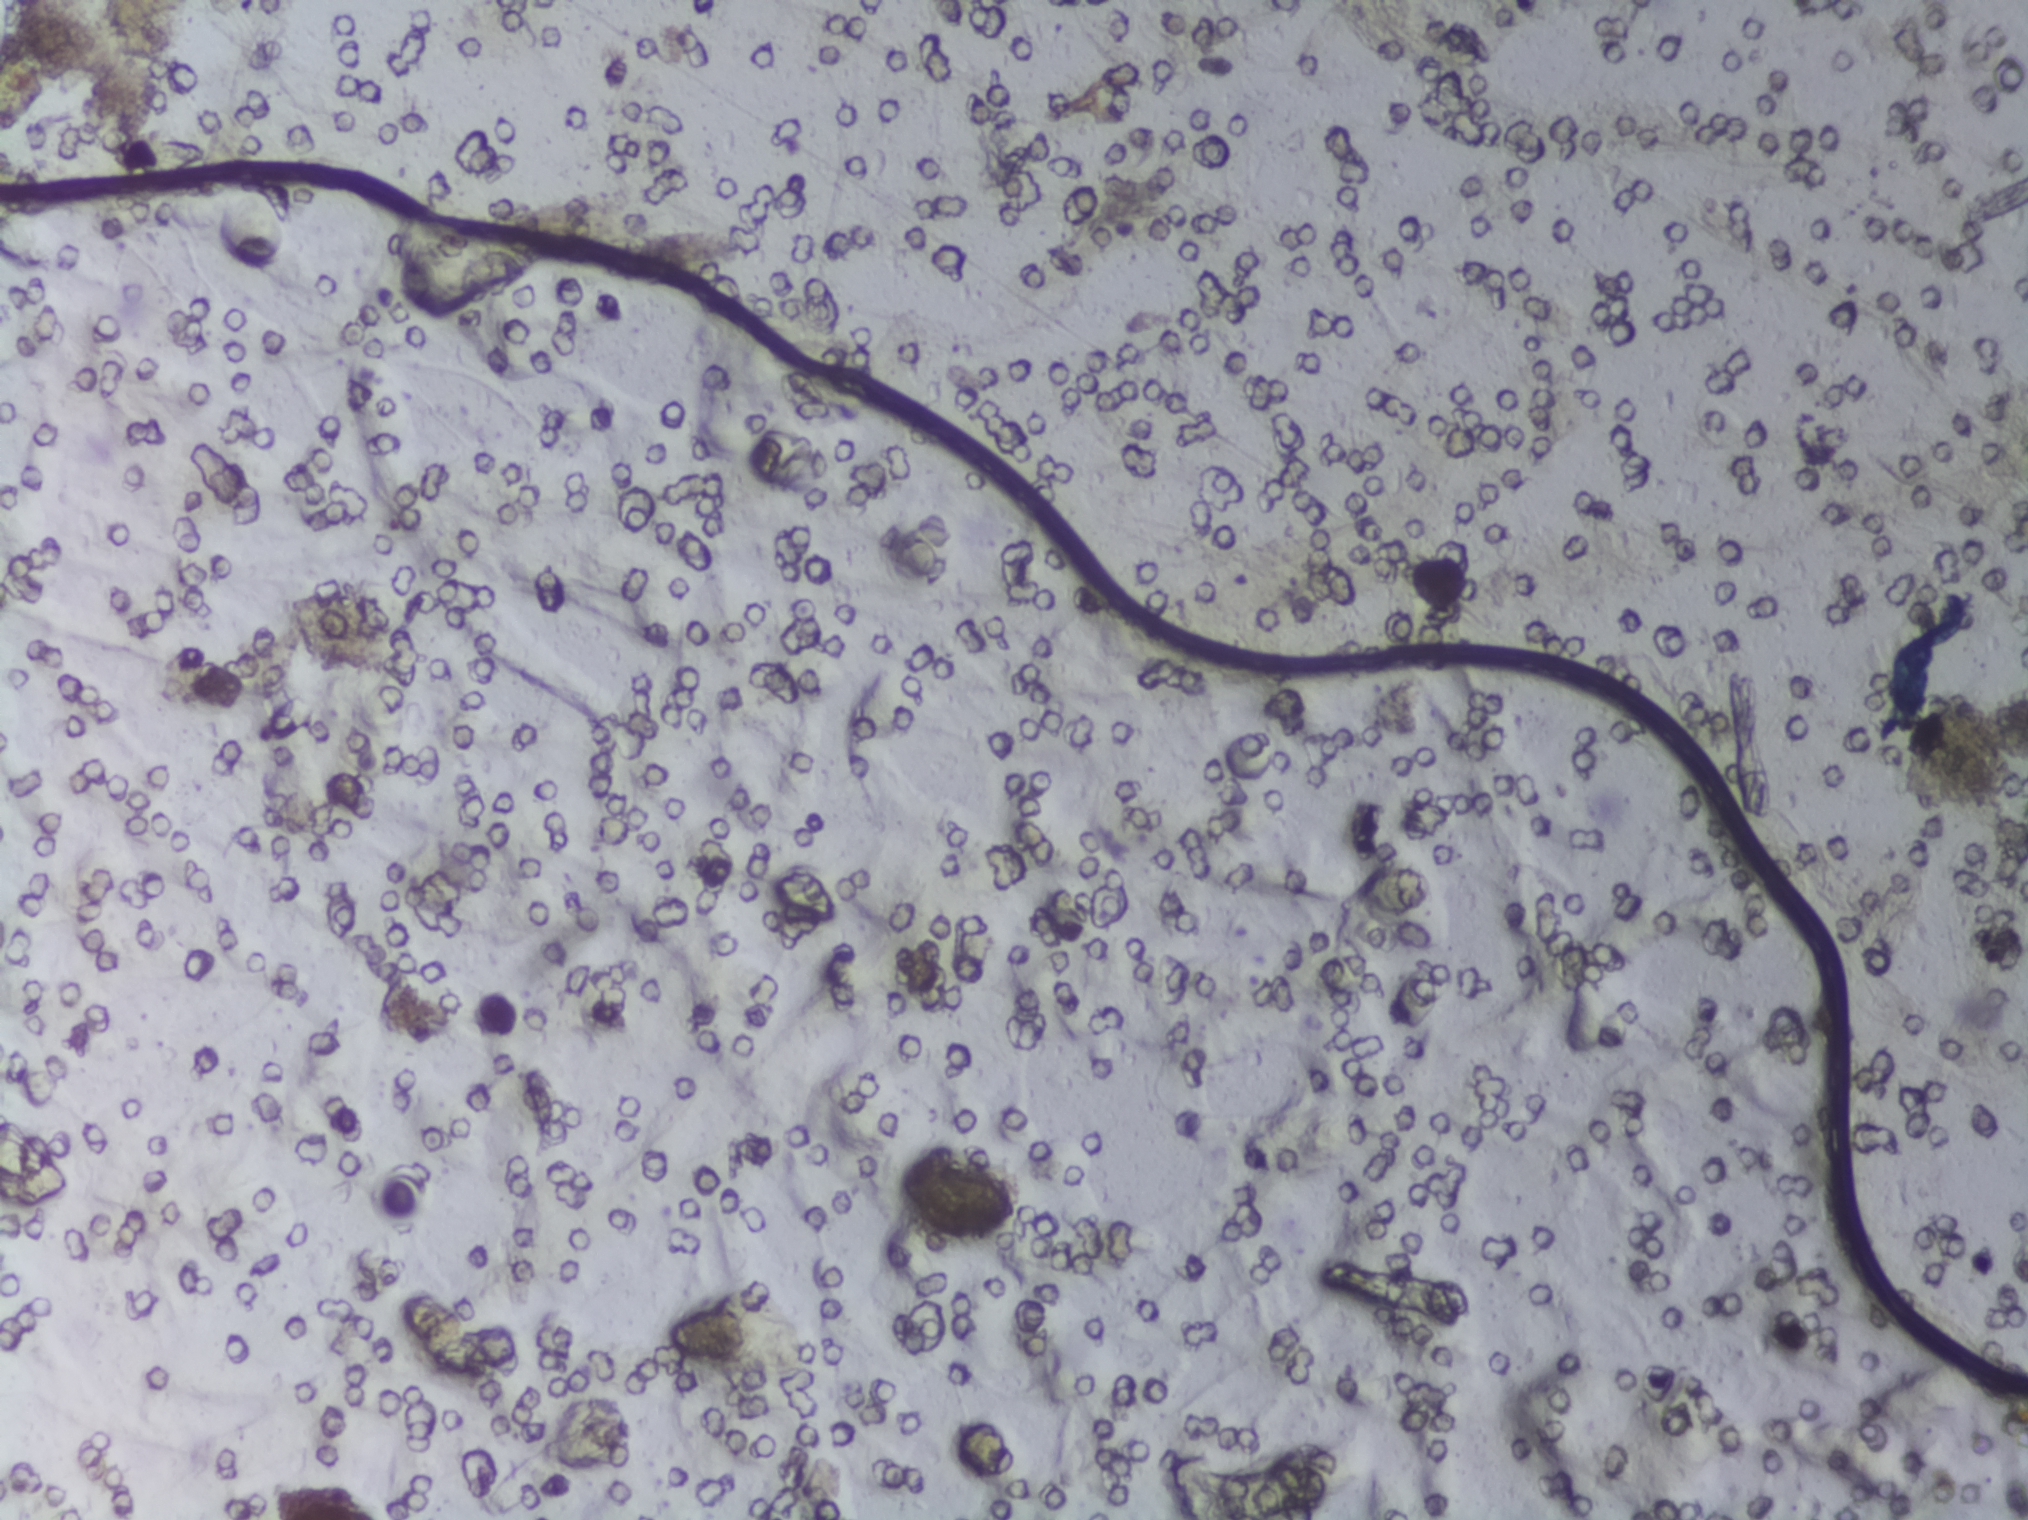
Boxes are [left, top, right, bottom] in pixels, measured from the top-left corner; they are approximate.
No Schistosoma egg is outlined in this image's expert annotation.
One field of view of a urine filter membrane, 4× objective, 2028 × 1520 pixels. The image covers about 1.5 × 1.1 mm of the membrane.